Microscope photograph (4× objective) of a membrane that a urine sample was filtered through.
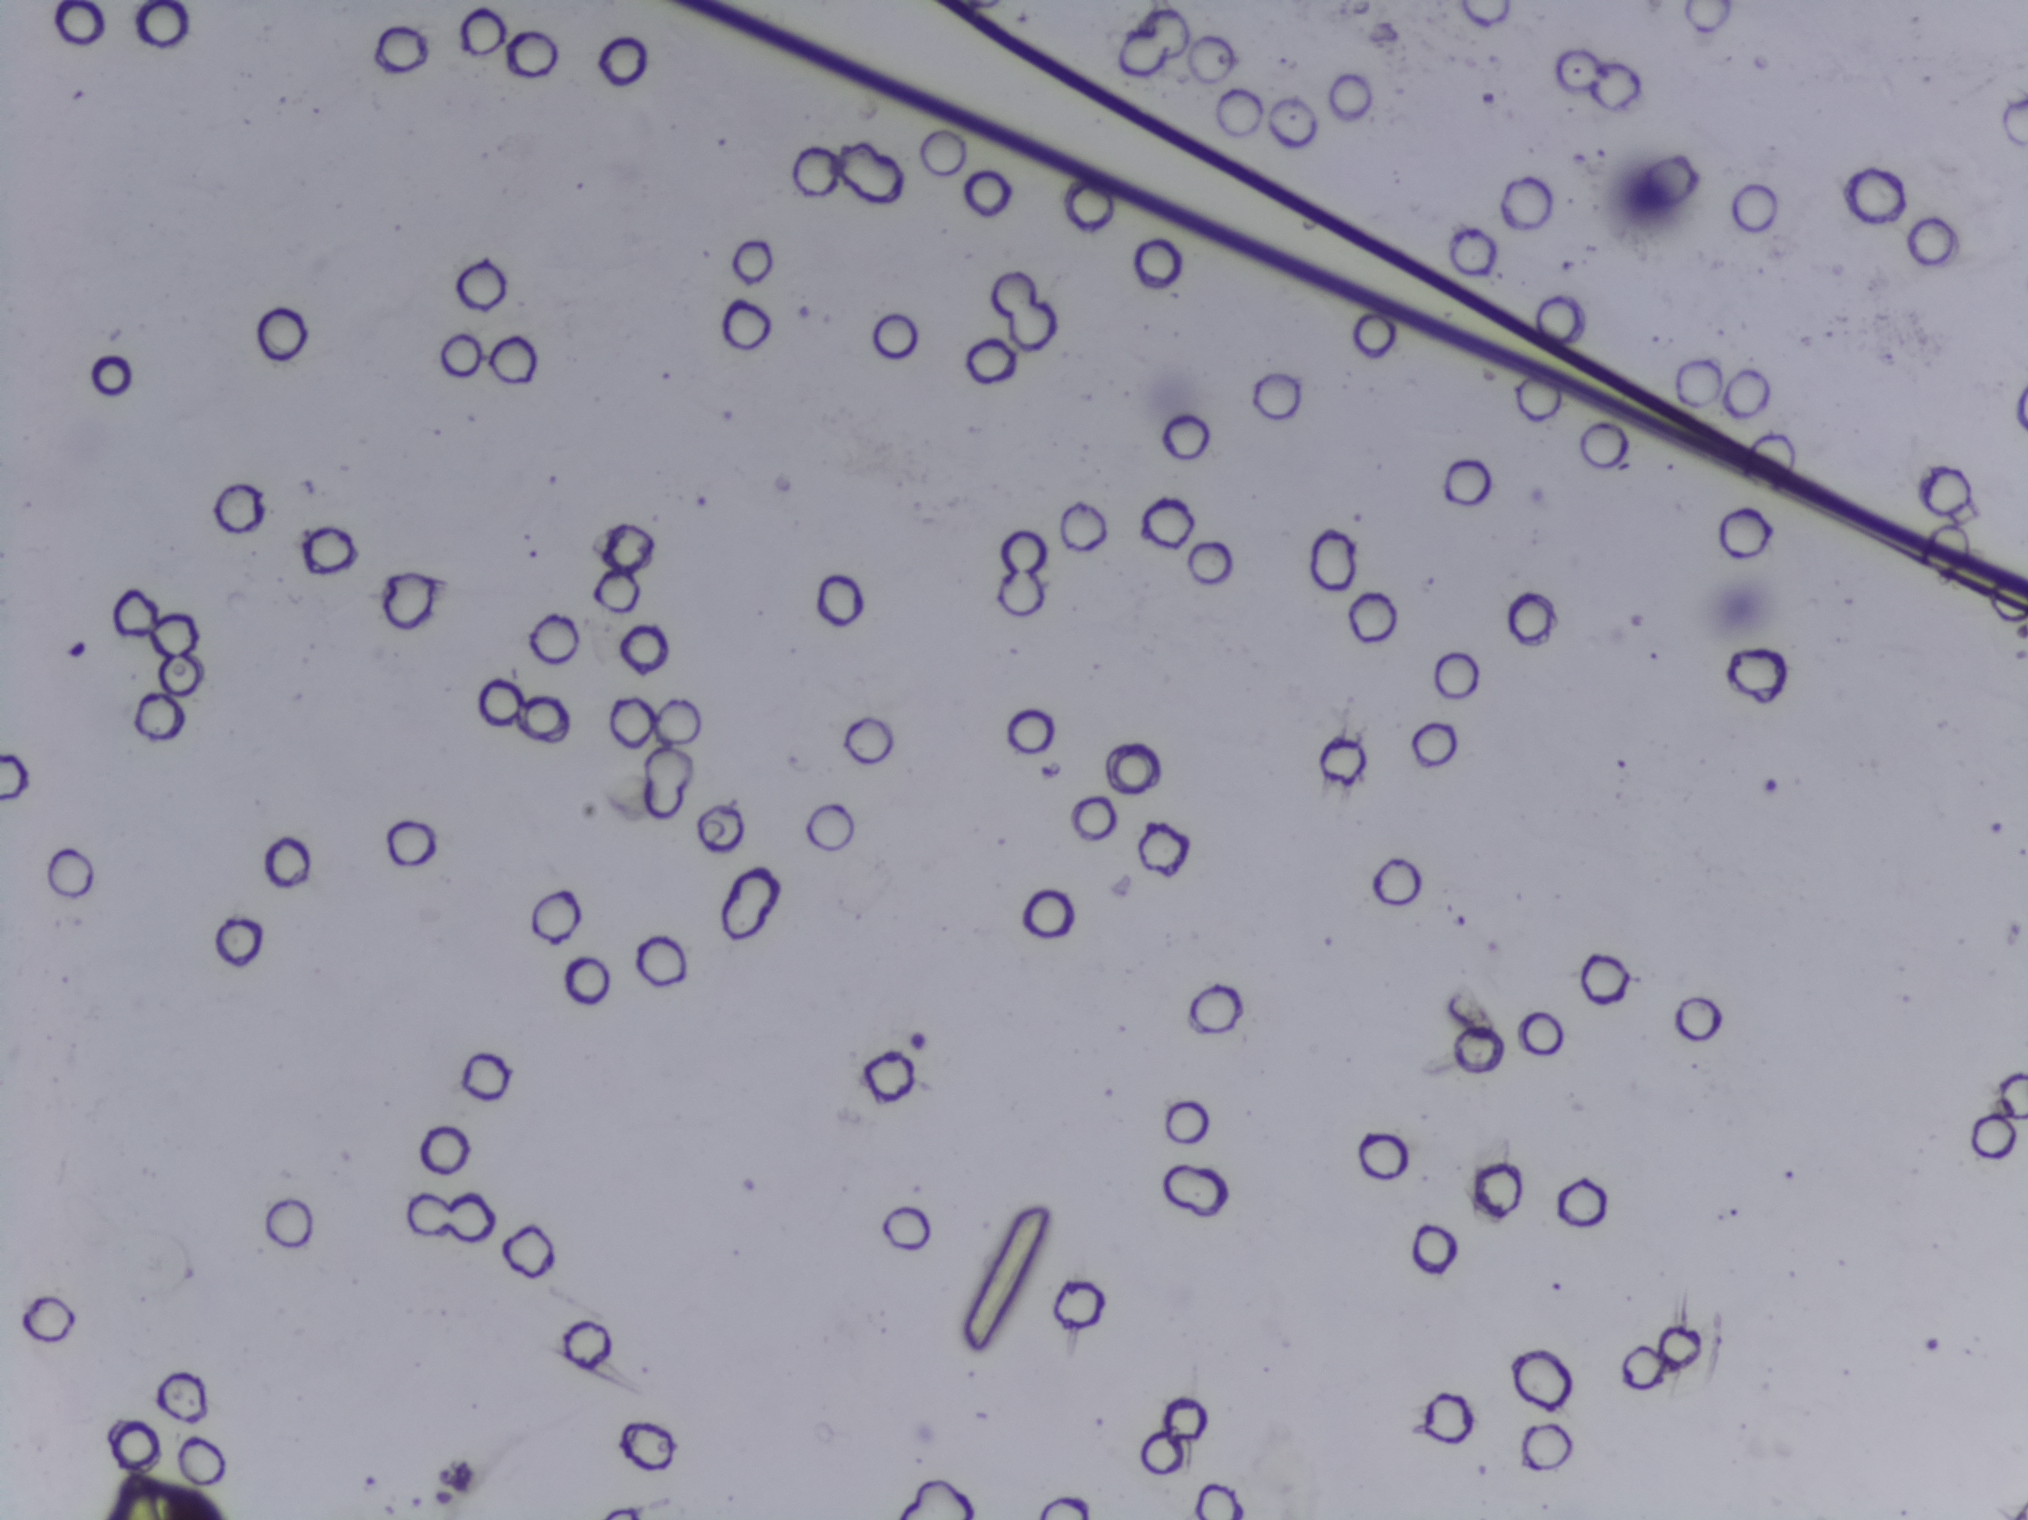
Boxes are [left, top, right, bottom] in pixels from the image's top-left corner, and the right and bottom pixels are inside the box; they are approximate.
The expert annotation outlines no Schistosoma egg in this image.